Photograph from an automated digital microscope: urine filter membrane, 4× objective.
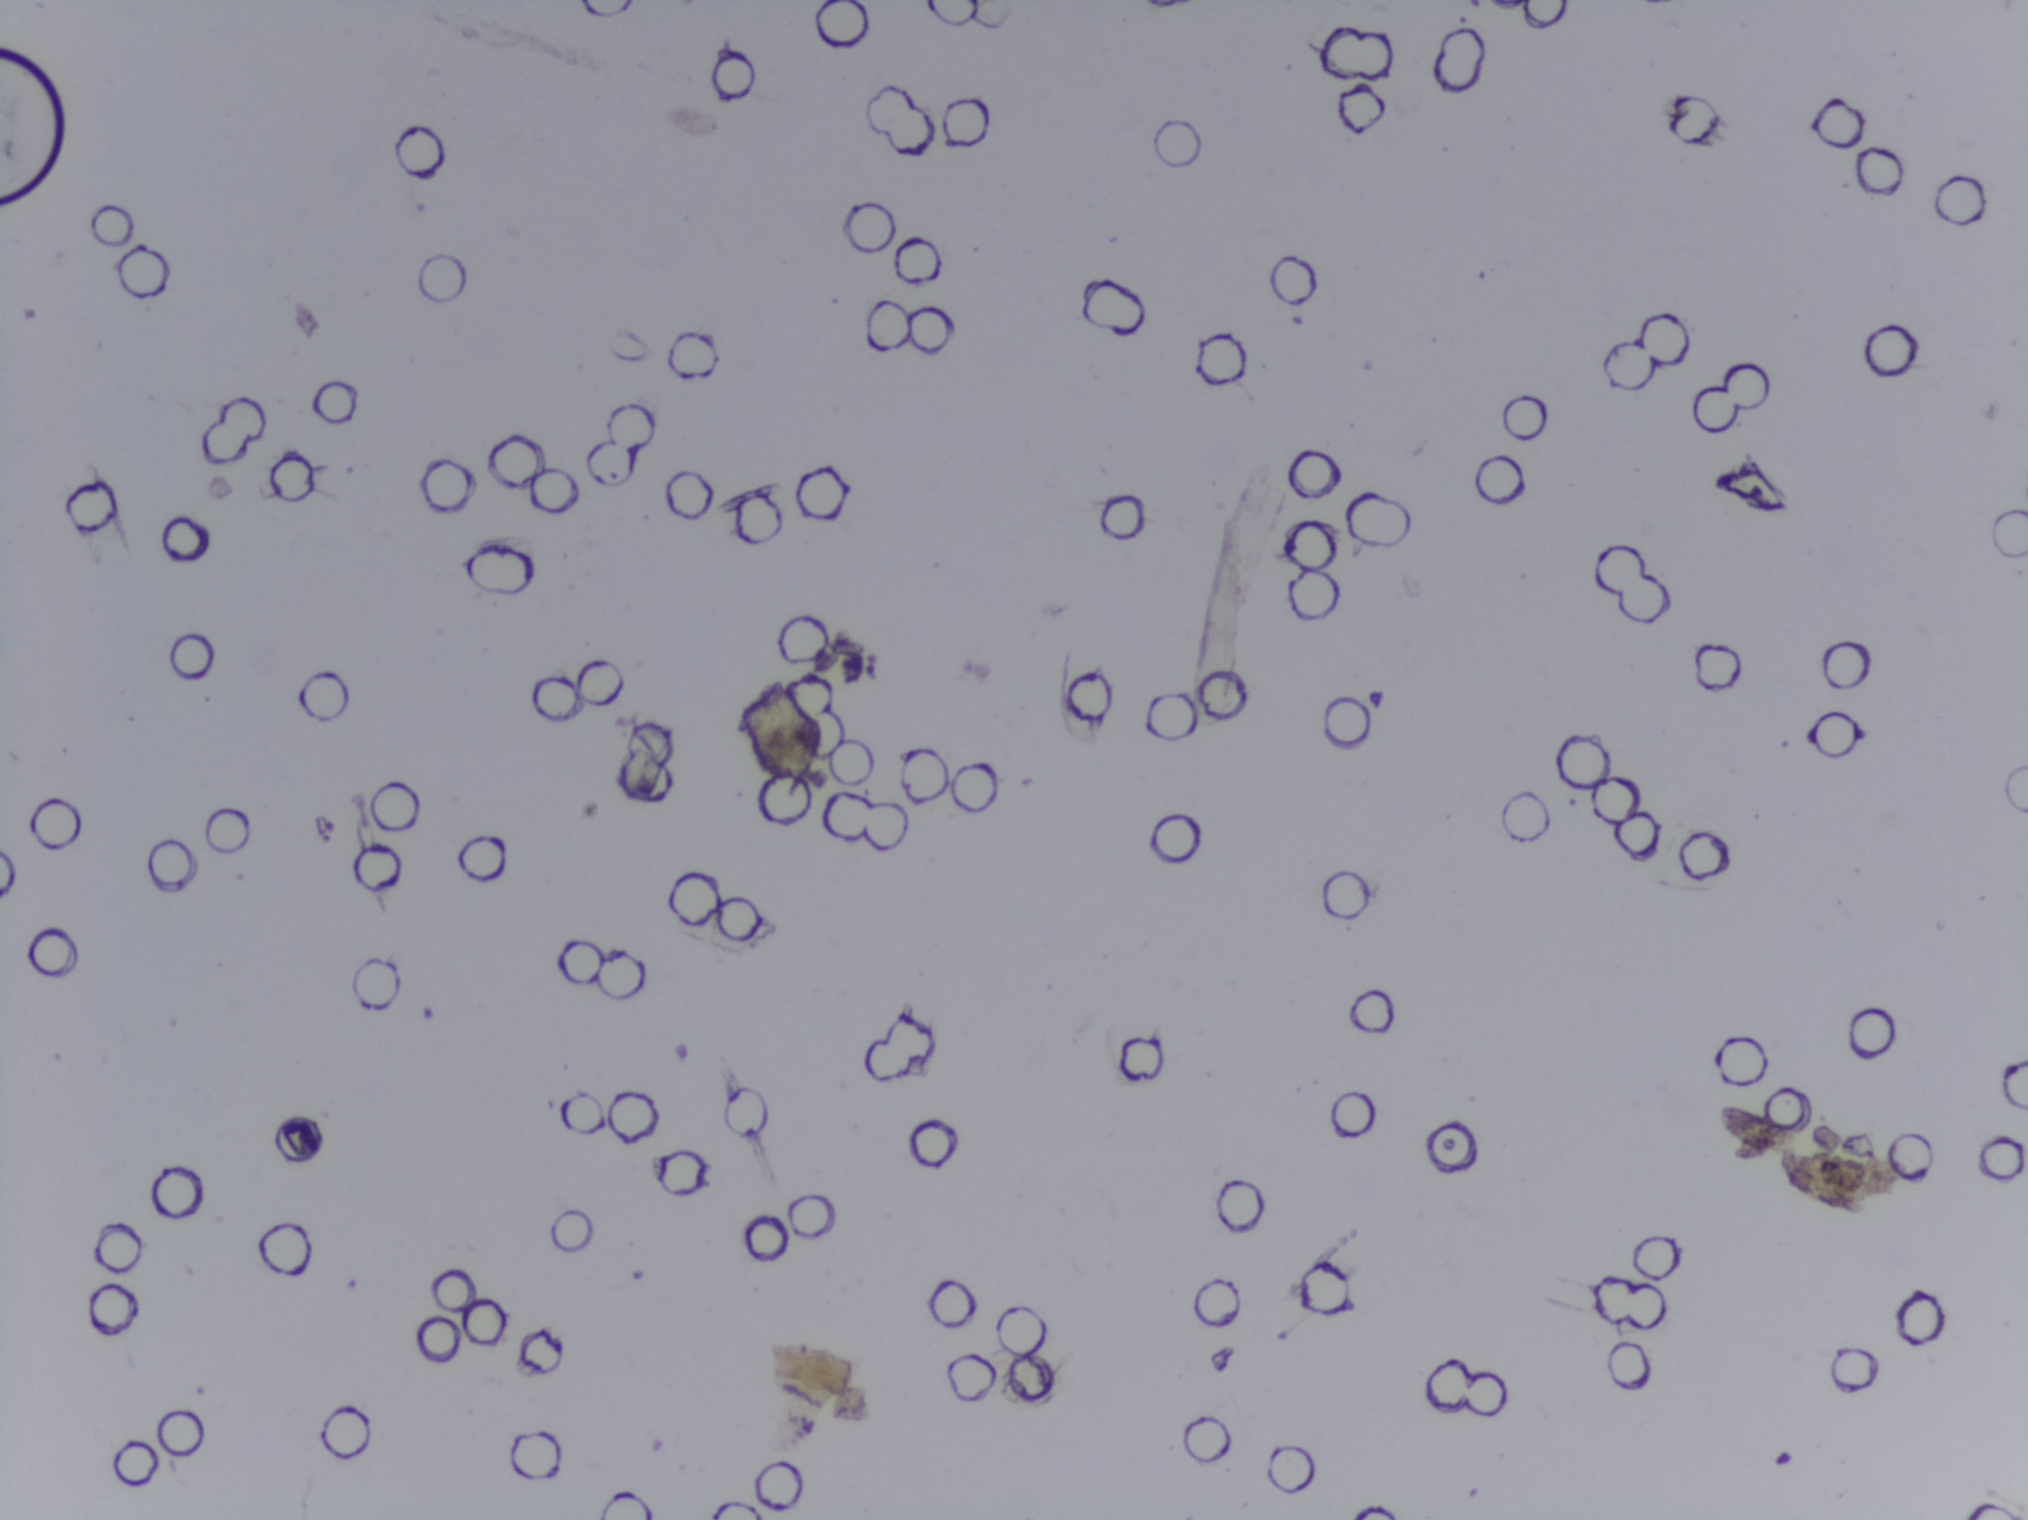
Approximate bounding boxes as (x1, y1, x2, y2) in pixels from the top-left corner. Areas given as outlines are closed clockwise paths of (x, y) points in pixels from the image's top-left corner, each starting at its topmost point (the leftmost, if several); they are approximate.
No Schistosoma egg is outlined in this image's expert annotation.